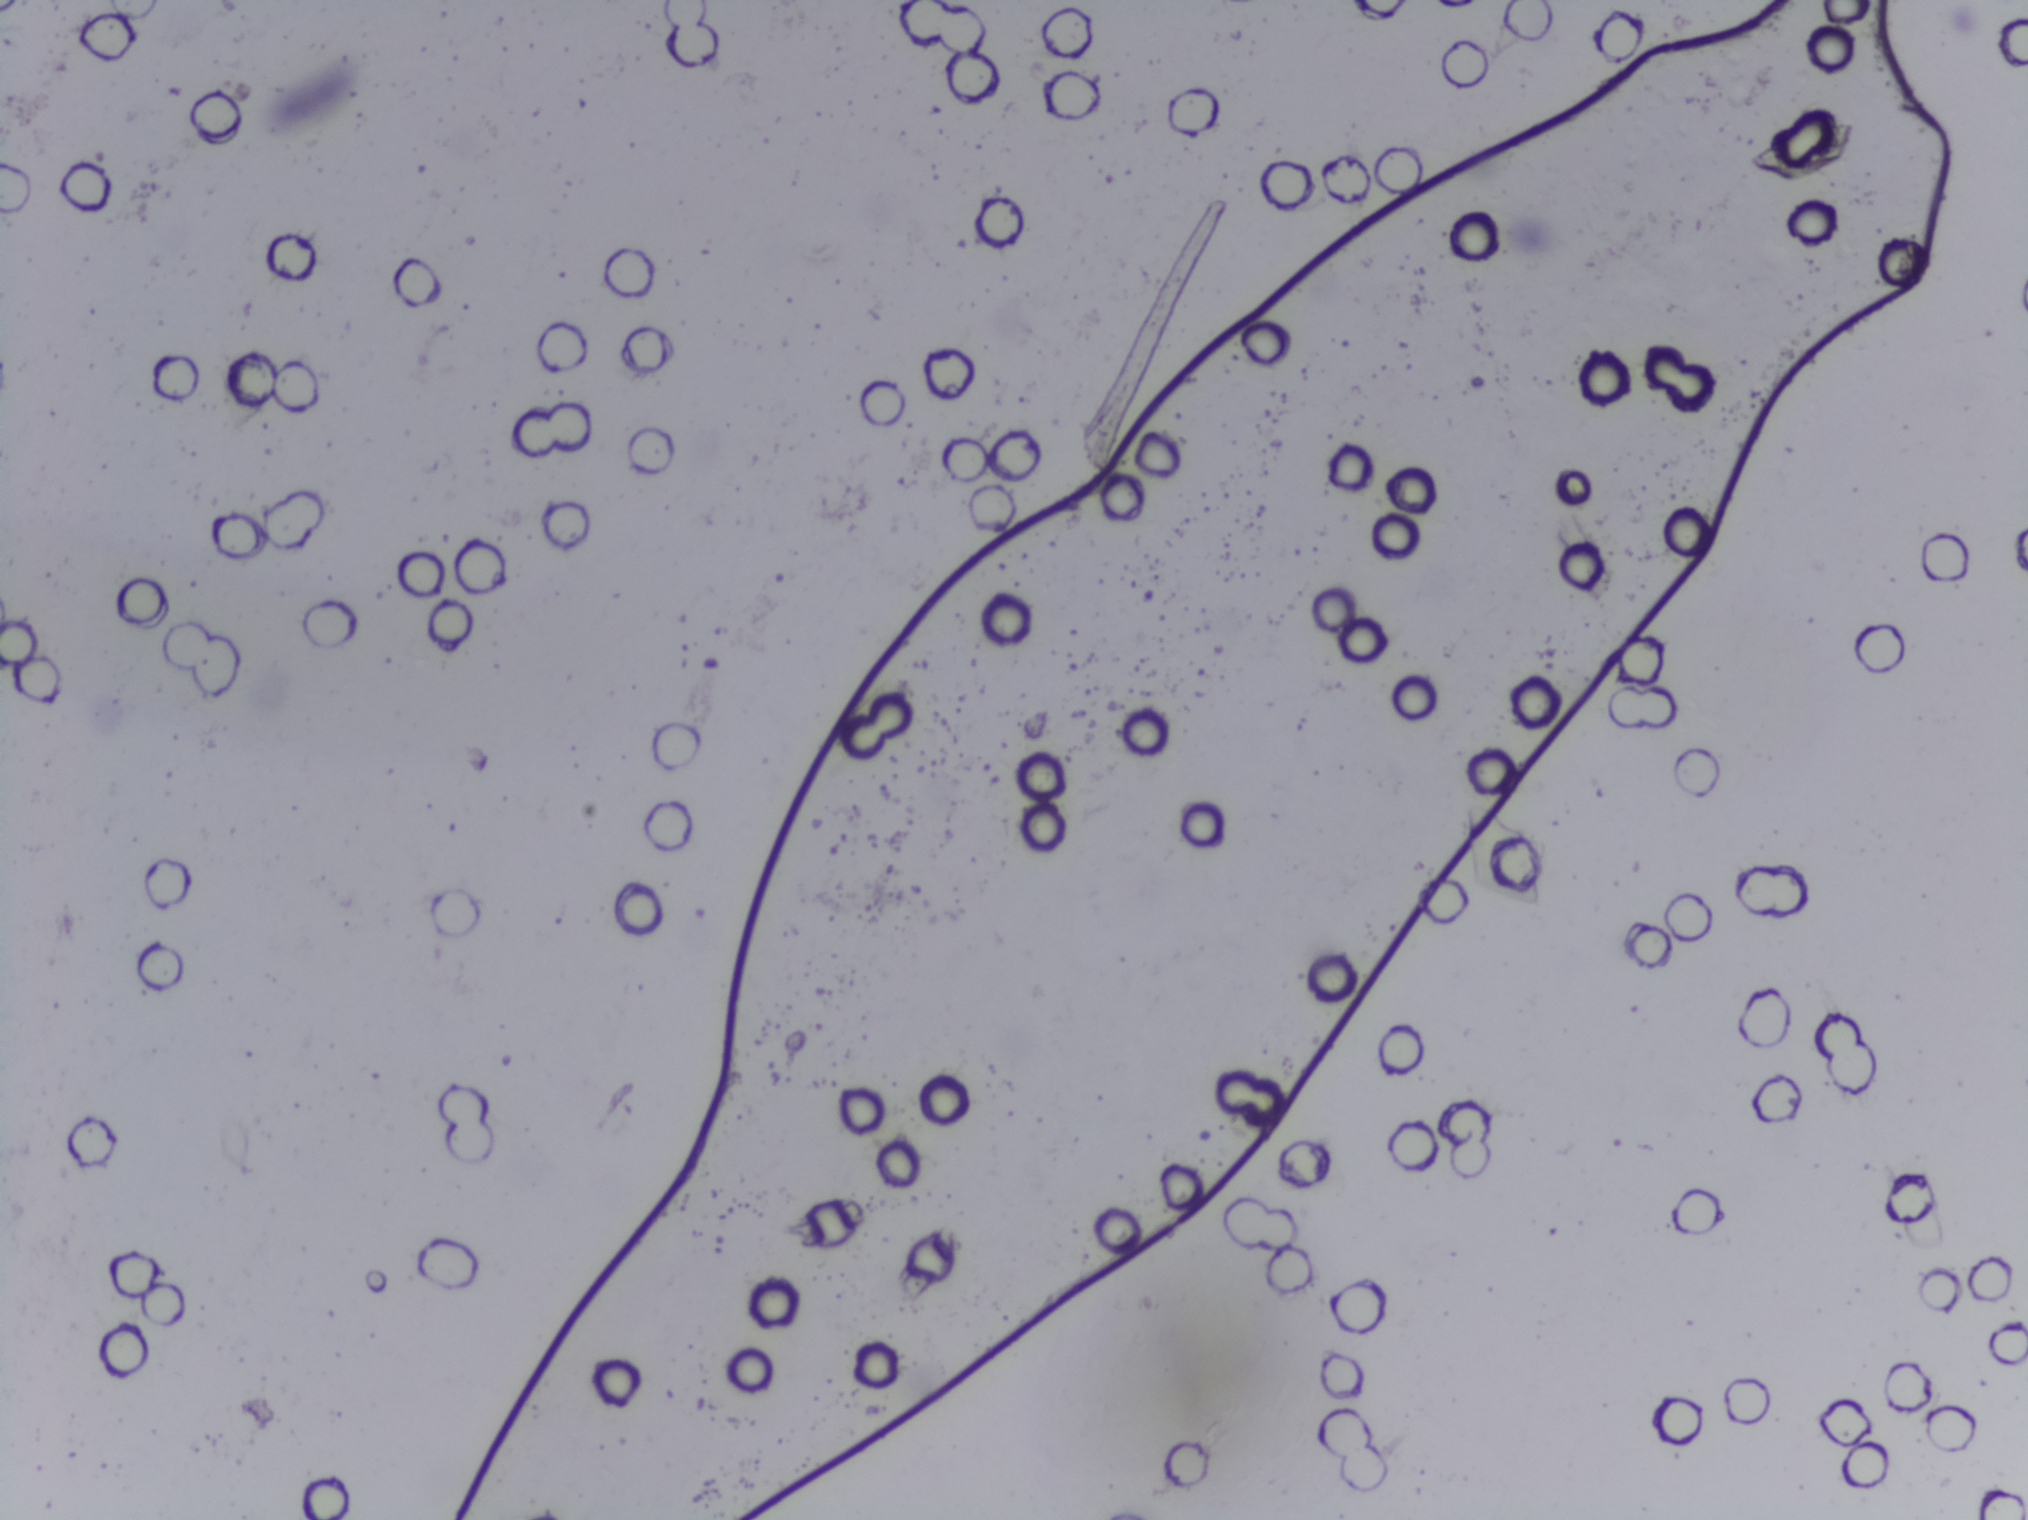
Microscope photograph (4× objective) of a membrane that a urine sample was filtered through.
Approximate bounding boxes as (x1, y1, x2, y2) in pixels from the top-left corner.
The expert annotation marks no Schistosoma egg in this field of view.